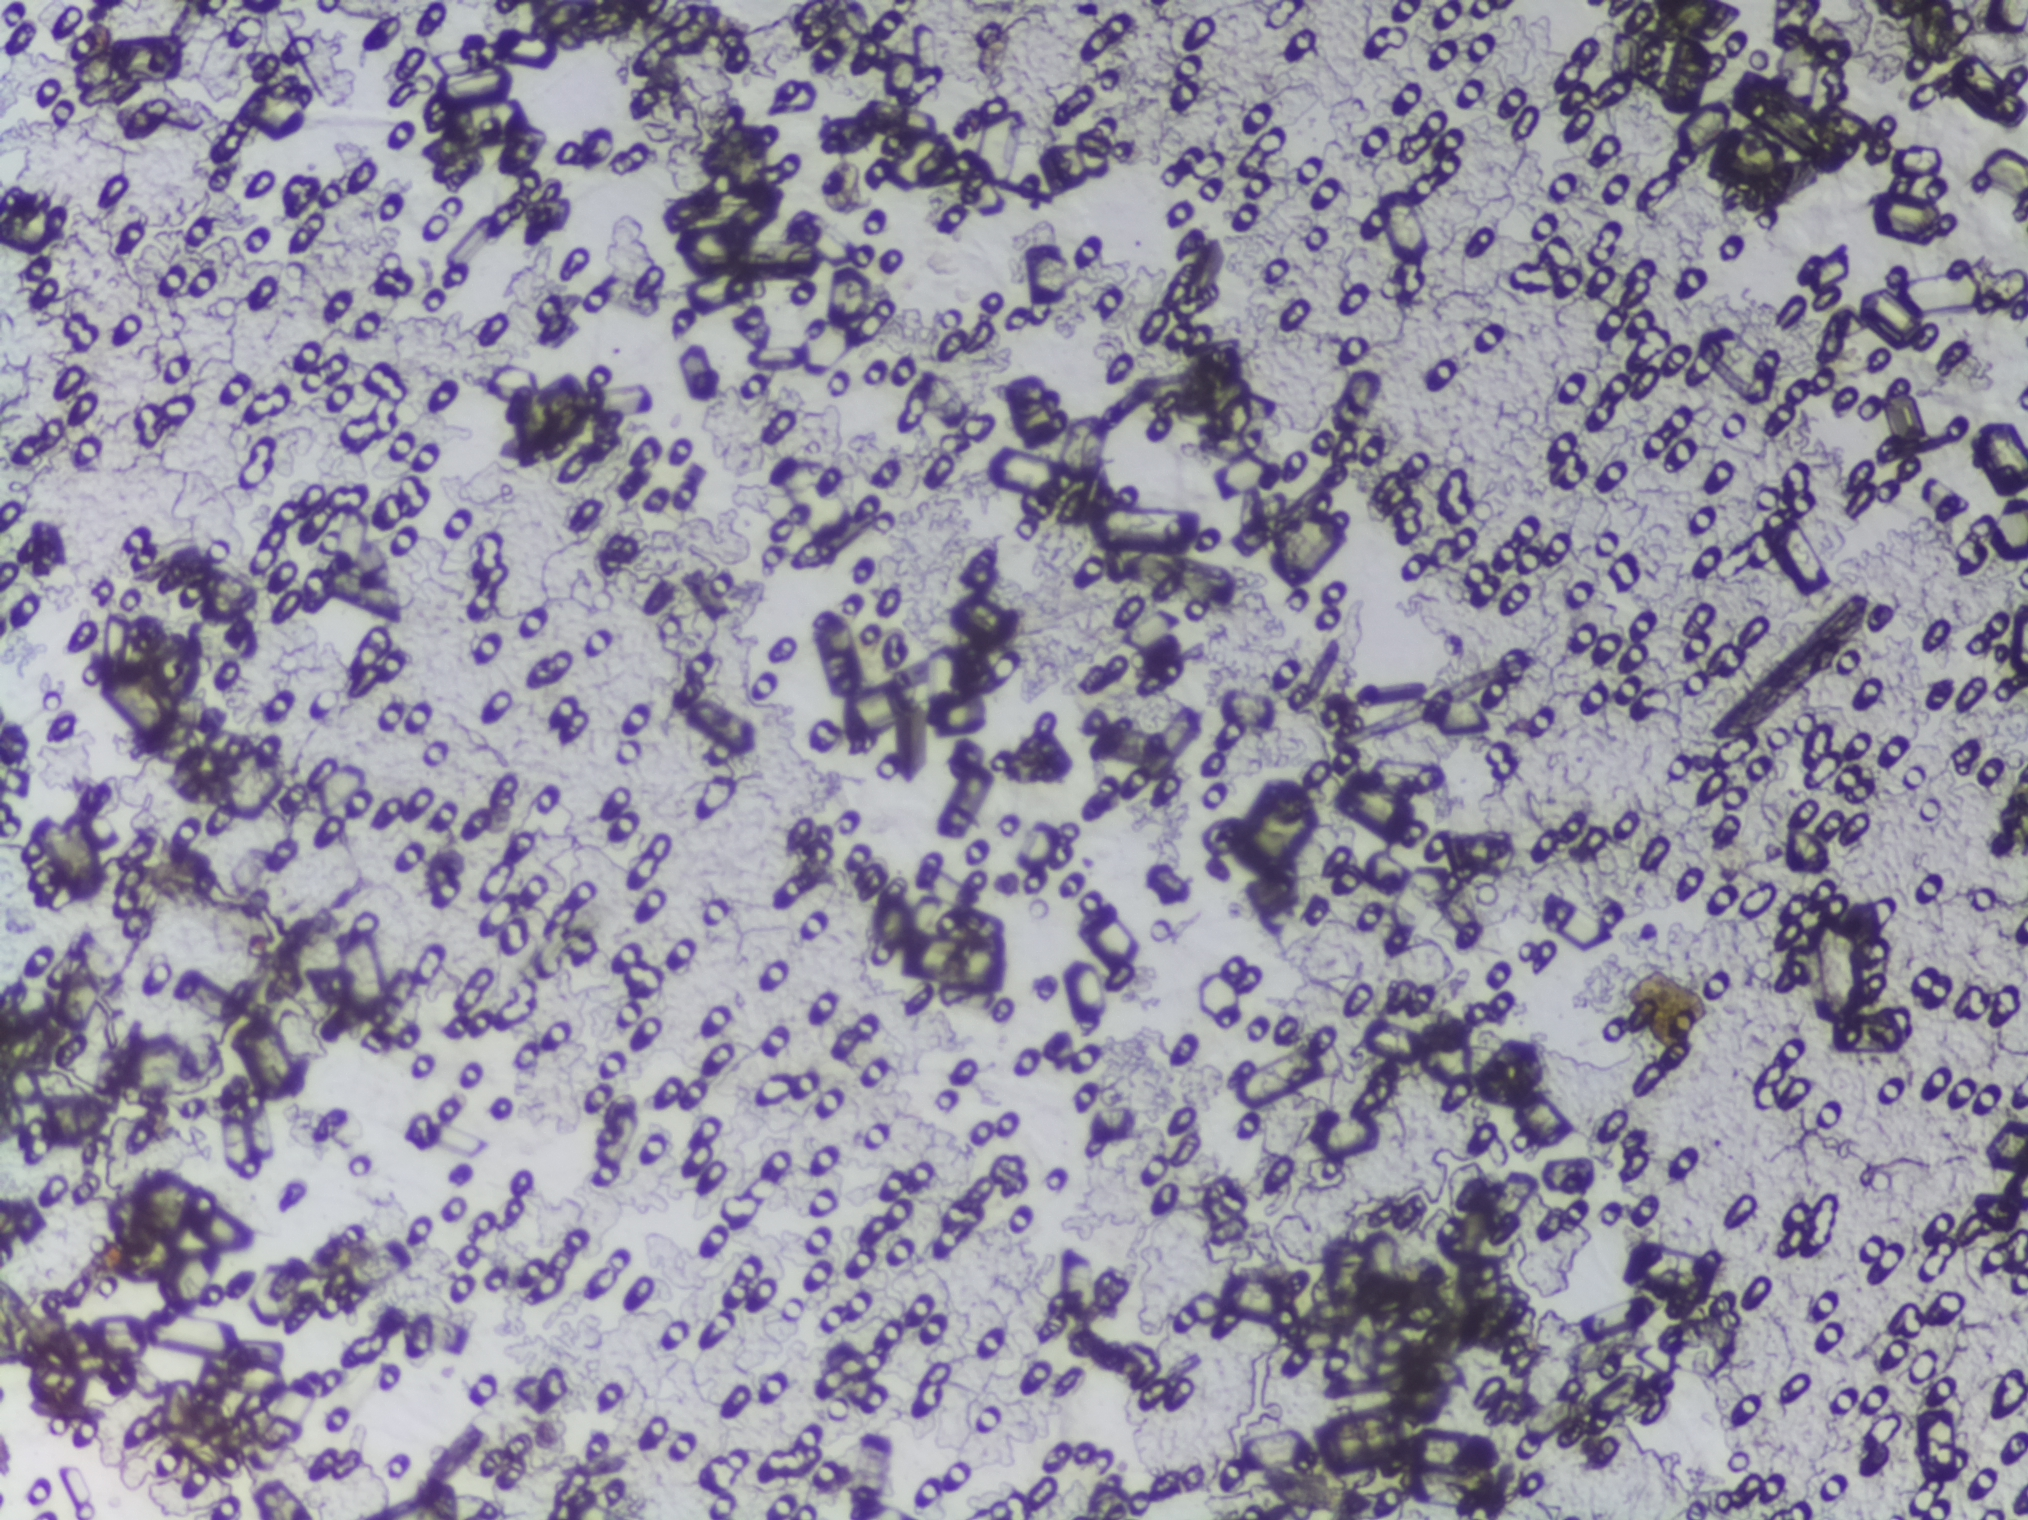
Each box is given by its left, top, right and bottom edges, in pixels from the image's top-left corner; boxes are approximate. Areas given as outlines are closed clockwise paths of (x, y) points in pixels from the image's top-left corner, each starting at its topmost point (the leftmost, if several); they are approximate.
Schistosoma eggs: none outlined.
Photograph from an automated digital microscope: urine filter membrane, 4× objective.